Photograph from an automated digital microscope: urine filter membrane, 4× objective.
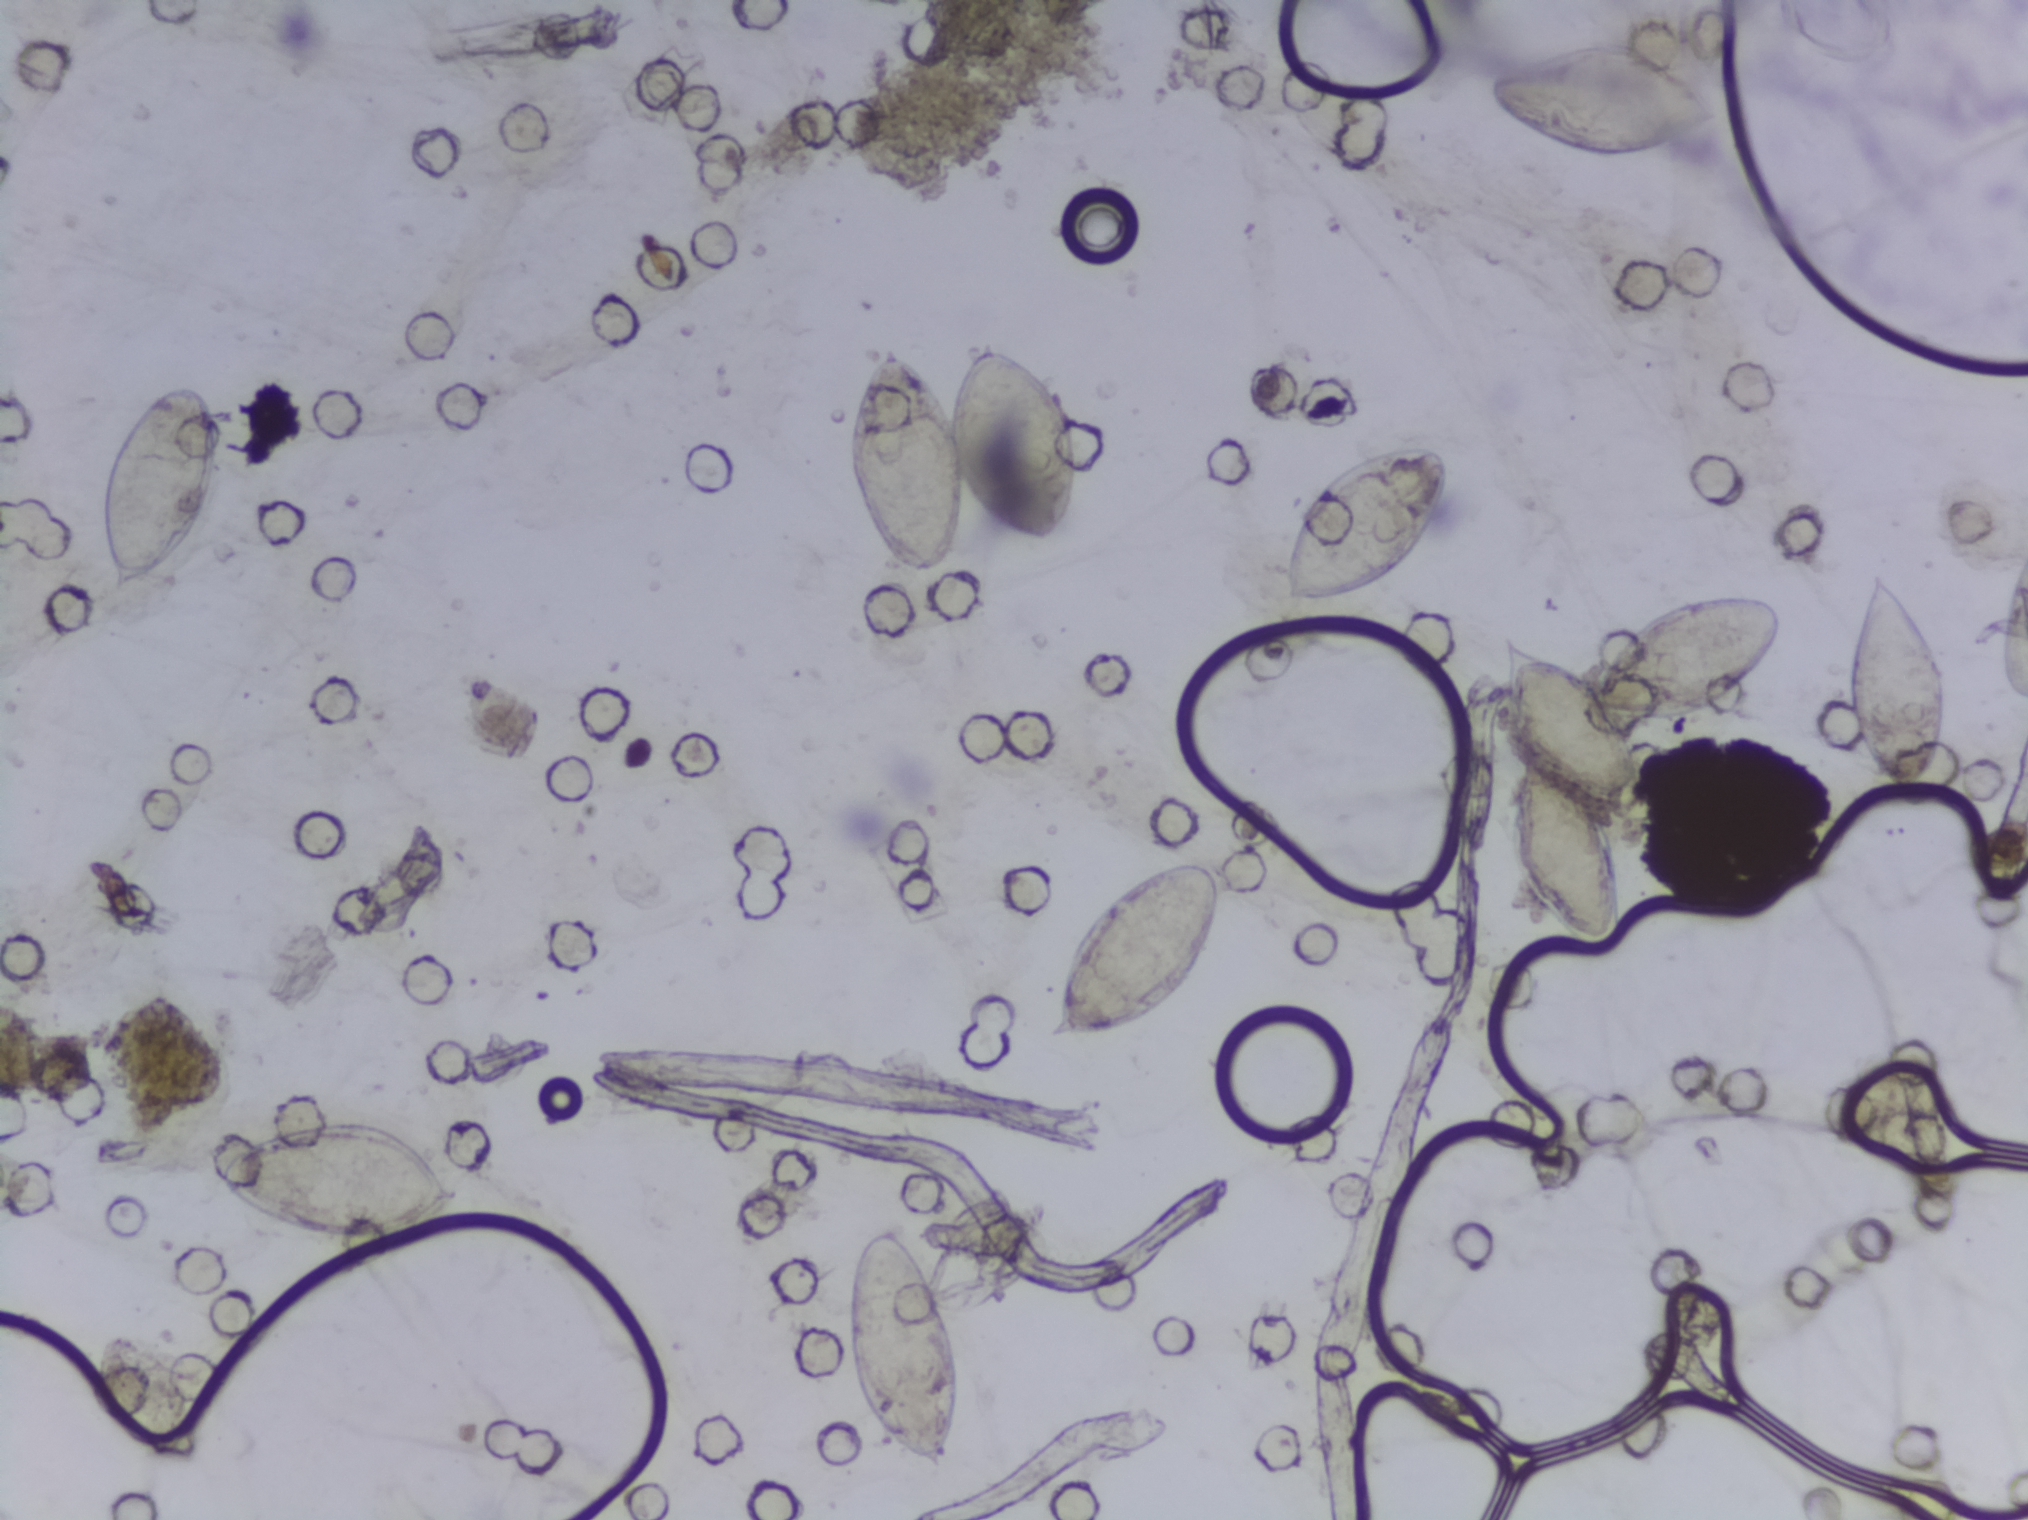
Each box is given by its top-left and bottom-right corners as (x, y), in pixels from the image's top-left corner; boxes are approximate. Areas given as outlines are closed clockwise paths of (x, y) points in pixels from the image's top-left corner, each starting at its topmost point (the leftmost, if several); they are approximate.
The expert annotation outlines Schistosoma eggs in nine areas, left to right: box top-left (97, 379), bottom-right (224, 602); box top-left (205, 1117), bottom-right (470, 1240); box top-left (841, 1225), bottom-right (963, 1475); box top-left (845, 330), bottom-right (1077, 588); box top-left (1048, 860), bottom-right (1221, 1042); box top-left (1278, 439), bottom-right (1451, 610); box top-left (1484, 34), bottom-right (1717, 165); outline (1693, 590), (1771, 593), (1788, 617), (1788, 649), (1769, 683), (1727, 713), (1671, 723), (1617, 716), (1645, 752), (1651, 811), (1637, 827), (1608, 826), (1623, 865), (1625, 951), (1615, 959), (1582, 959), (1523, 902), (1508, 871), (1506, 795), (1518, 752), (1496, 703), (1502, 637), (1542, 640), (1591, 678), (1646, 609) (eggs clustered together); box top-left (1848, 566), bottom-right (1950, 809). Eggs that touch can end up inside the same outlined area.